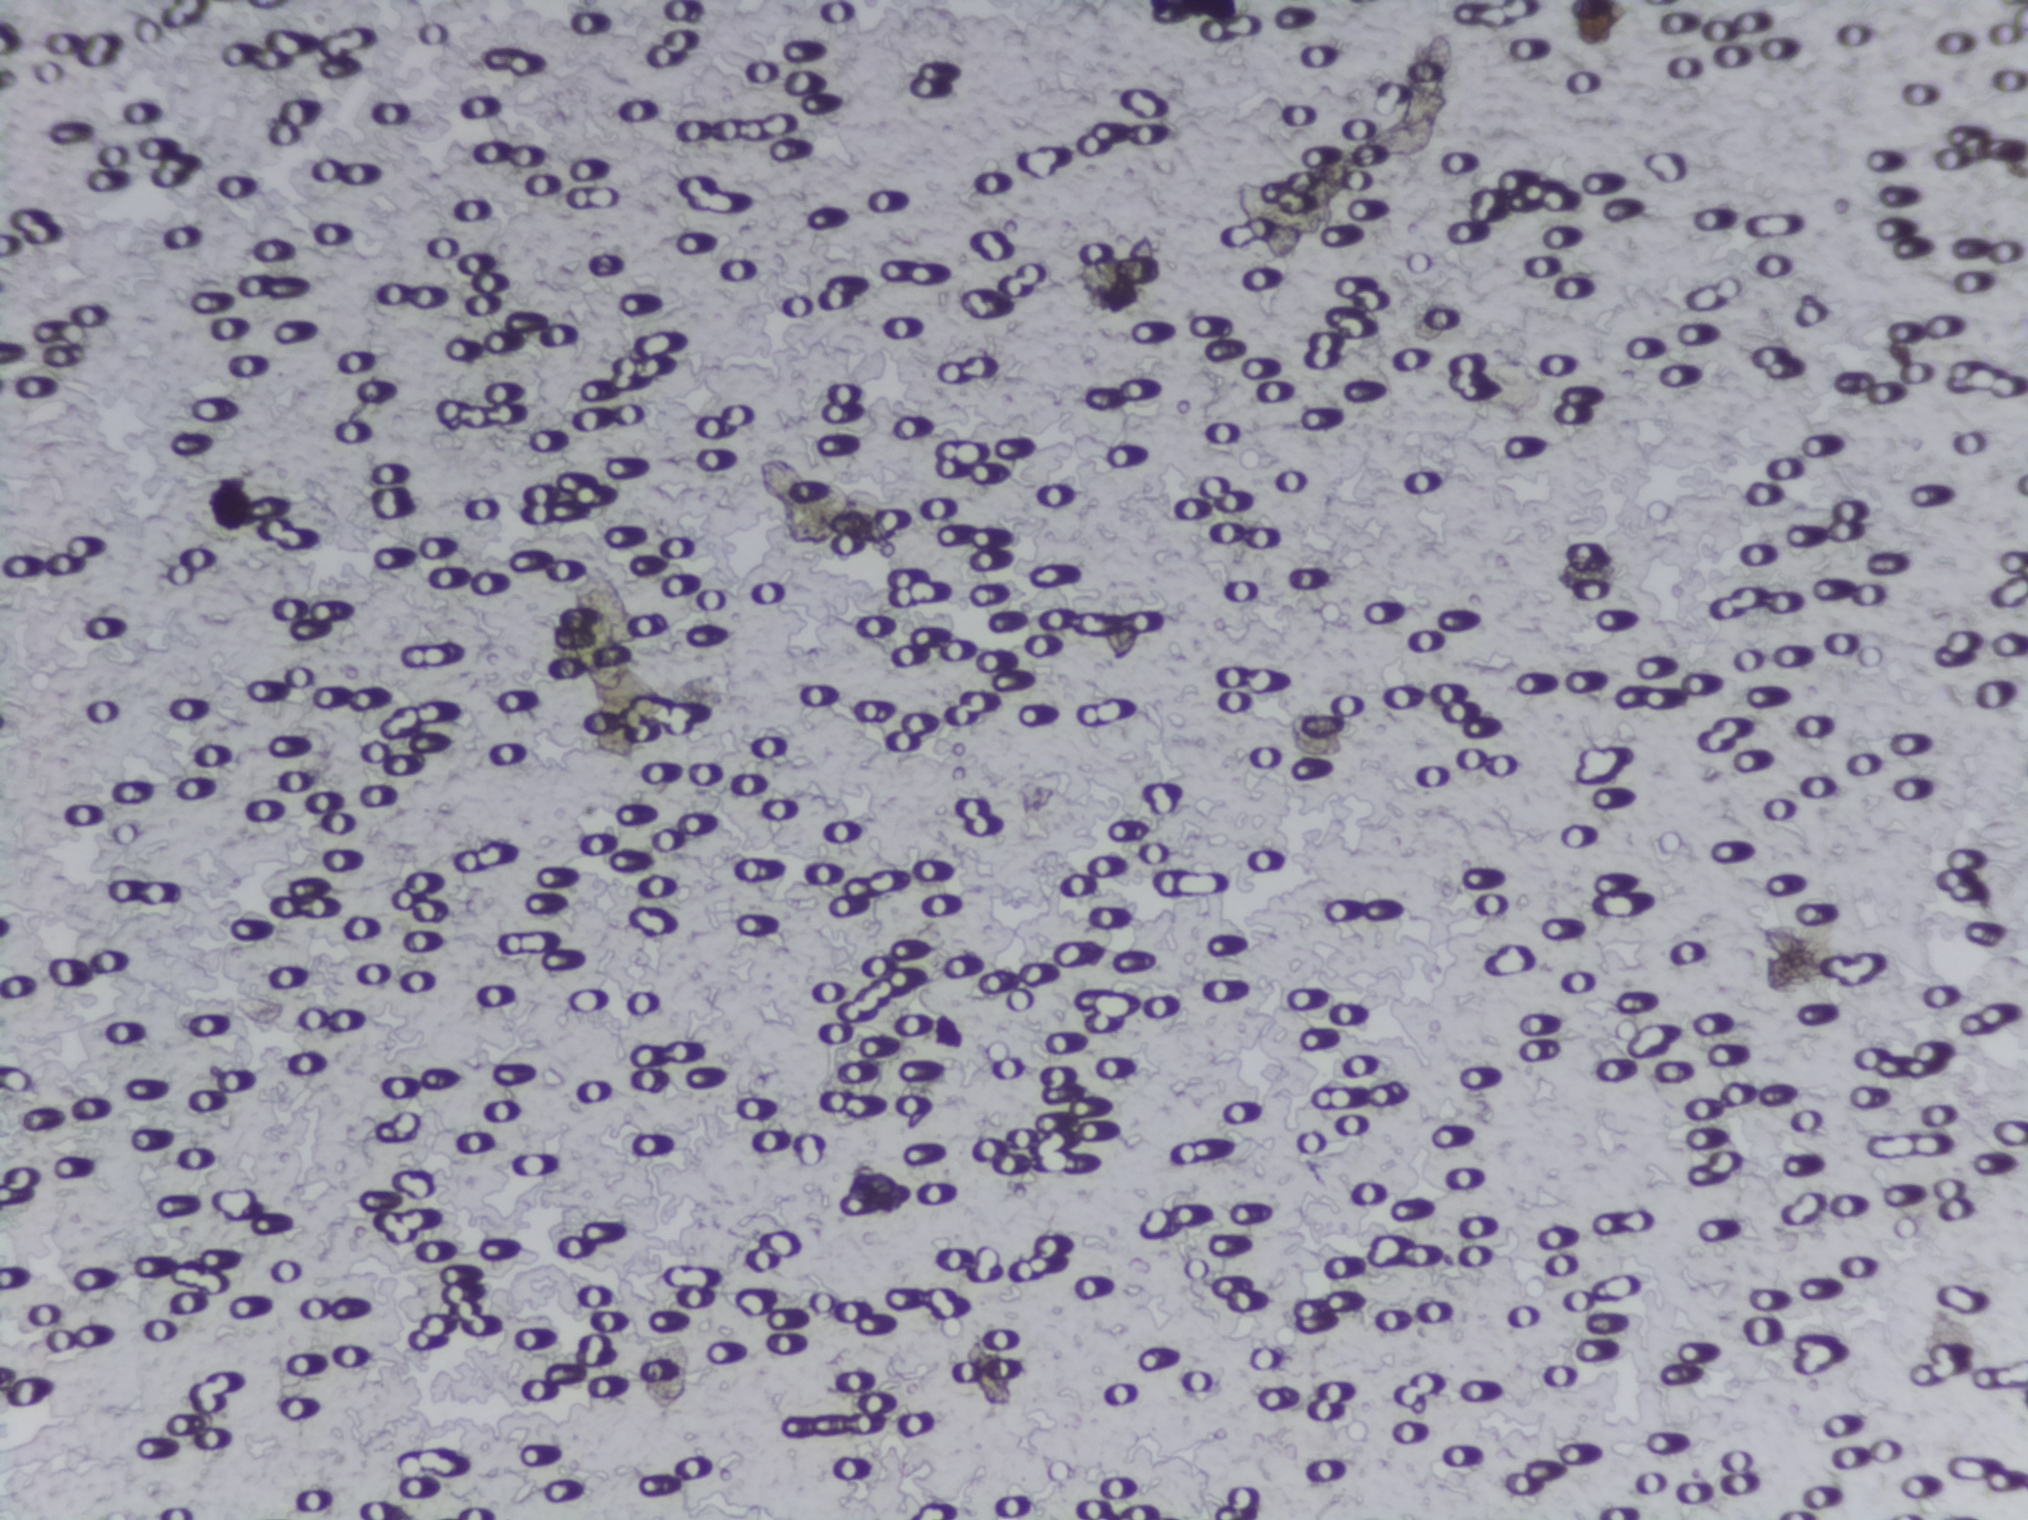
Photomicrograph of a urine filtration membrane, 4× objective.
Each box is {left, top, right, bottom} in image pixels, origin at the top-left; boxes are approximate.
No area of this image was outlined as a Schistosoma egg.